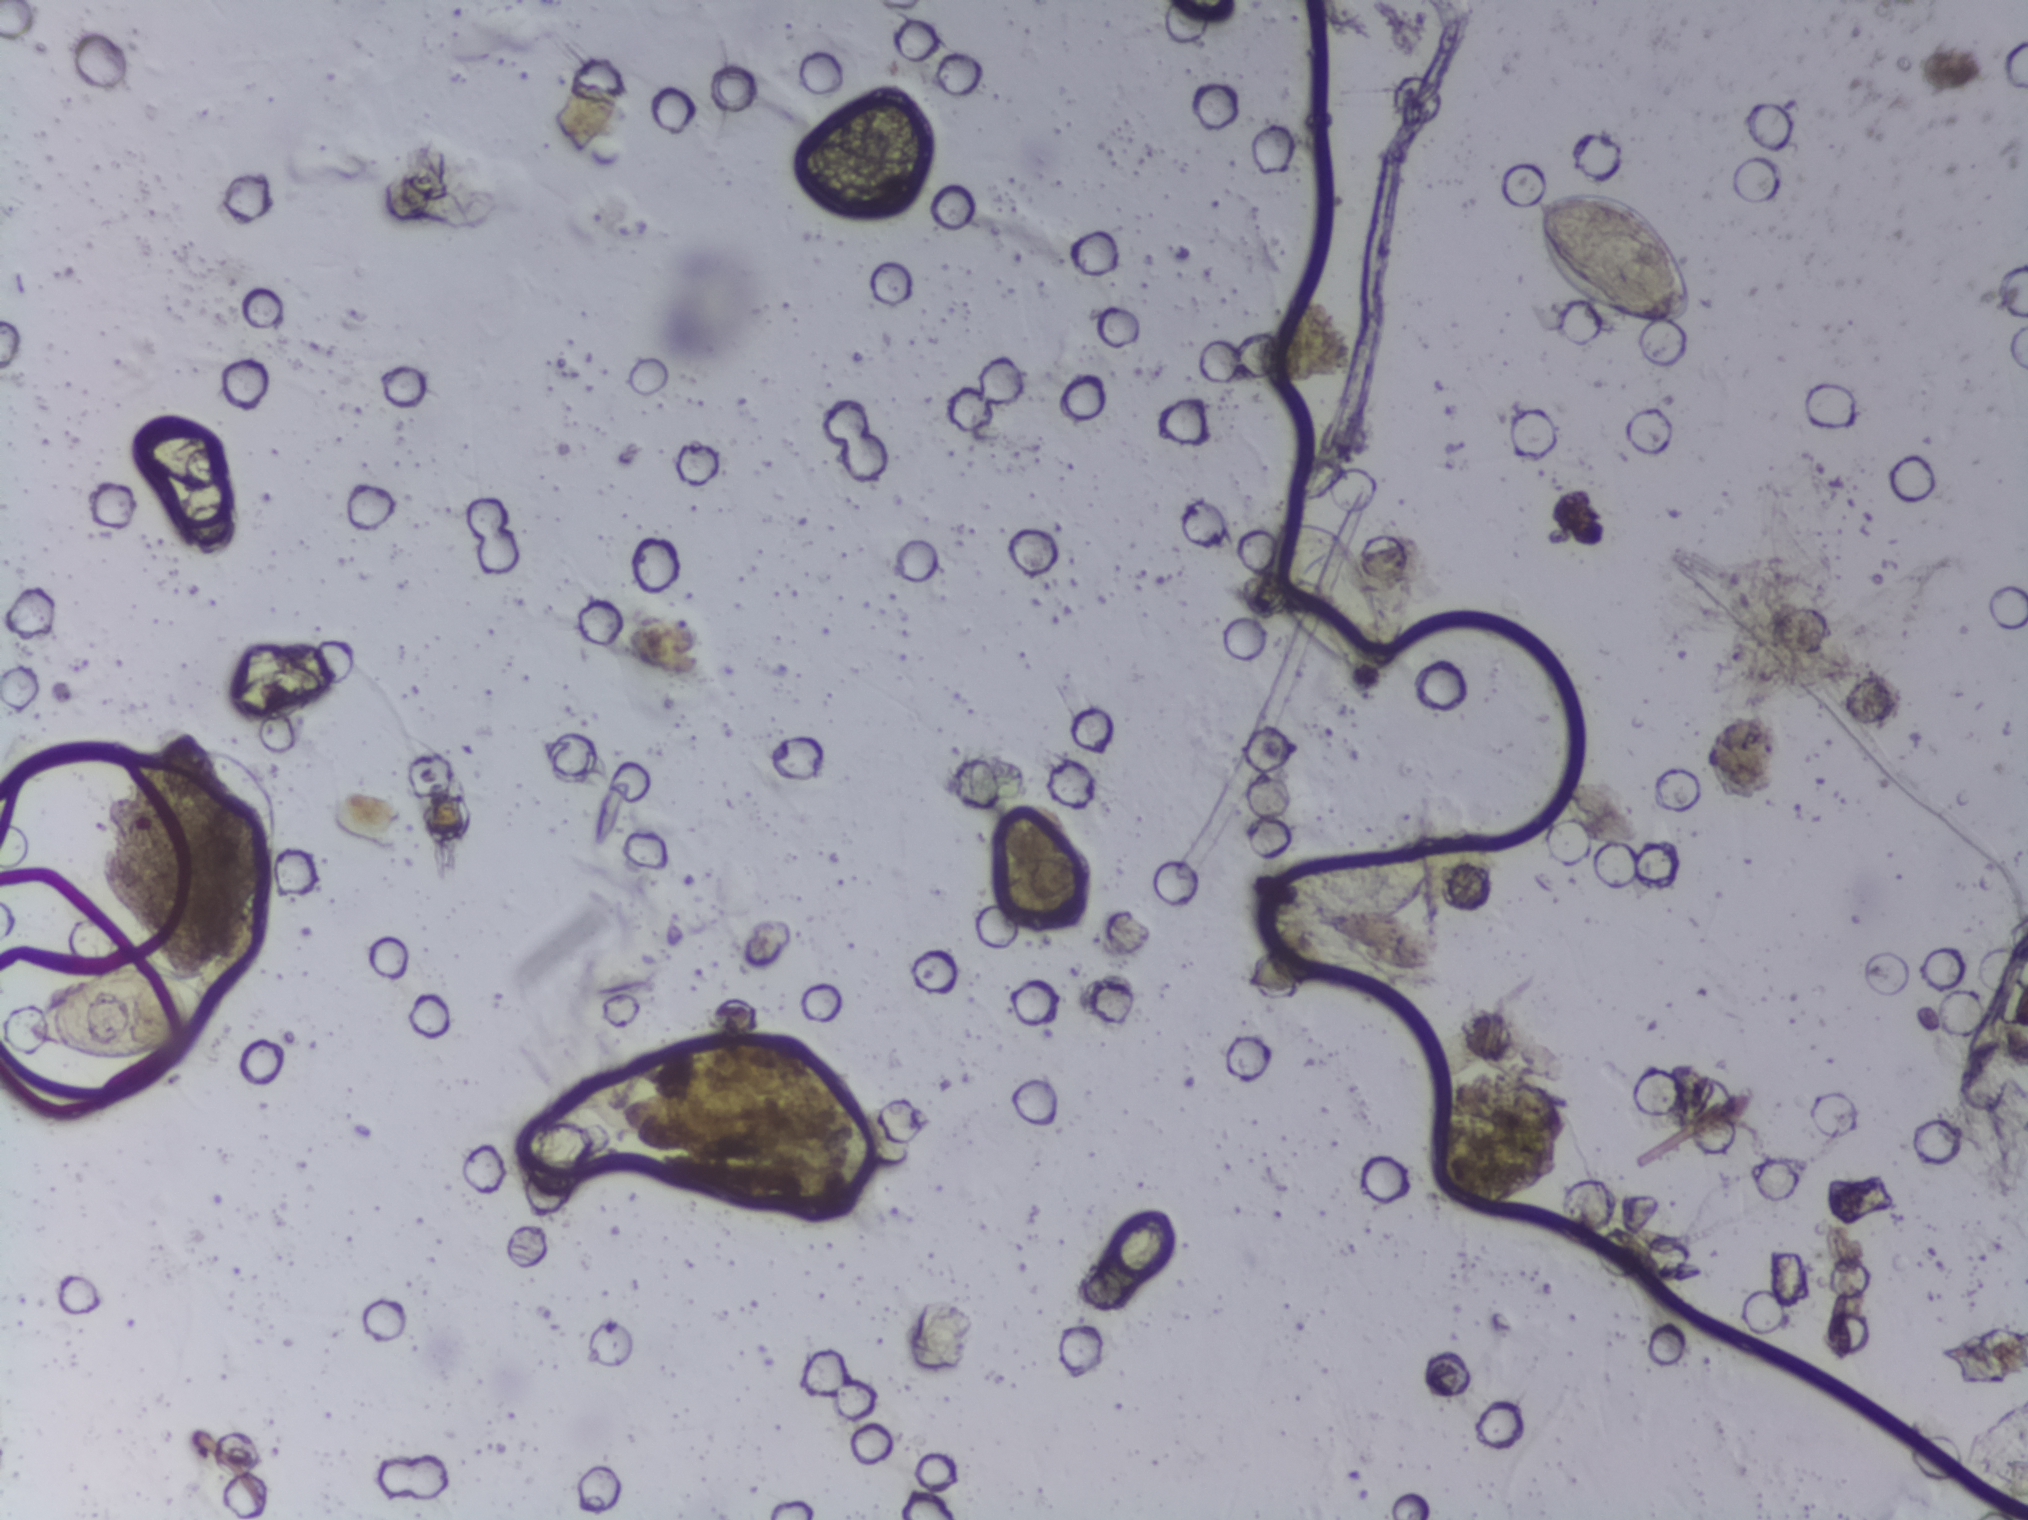
Urine filter membrane photographed through a 4× microscope objective.
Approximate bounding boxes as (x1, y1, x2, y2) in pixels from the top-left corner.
Findings: four areas outlined as Schistosoma eggs. Locations: (26, 959, 221, 1061); (1263, 851, 1435, 933); (1272, 517, 1383, 680); (1535, 189, 1693, 326). About 1.7% of the image's pixels are marked (the marked pixels themselves, not the boxes around them). A single outlined area may contain several eggs. Any one outlined egg may, rarely, be S. mansoni rather than S. haematobium.